Urine filtration membrane under a 4× objective, photographed by an automated digital microscope. Field of view: about 1.5 mm wide and 1.1 mm high.
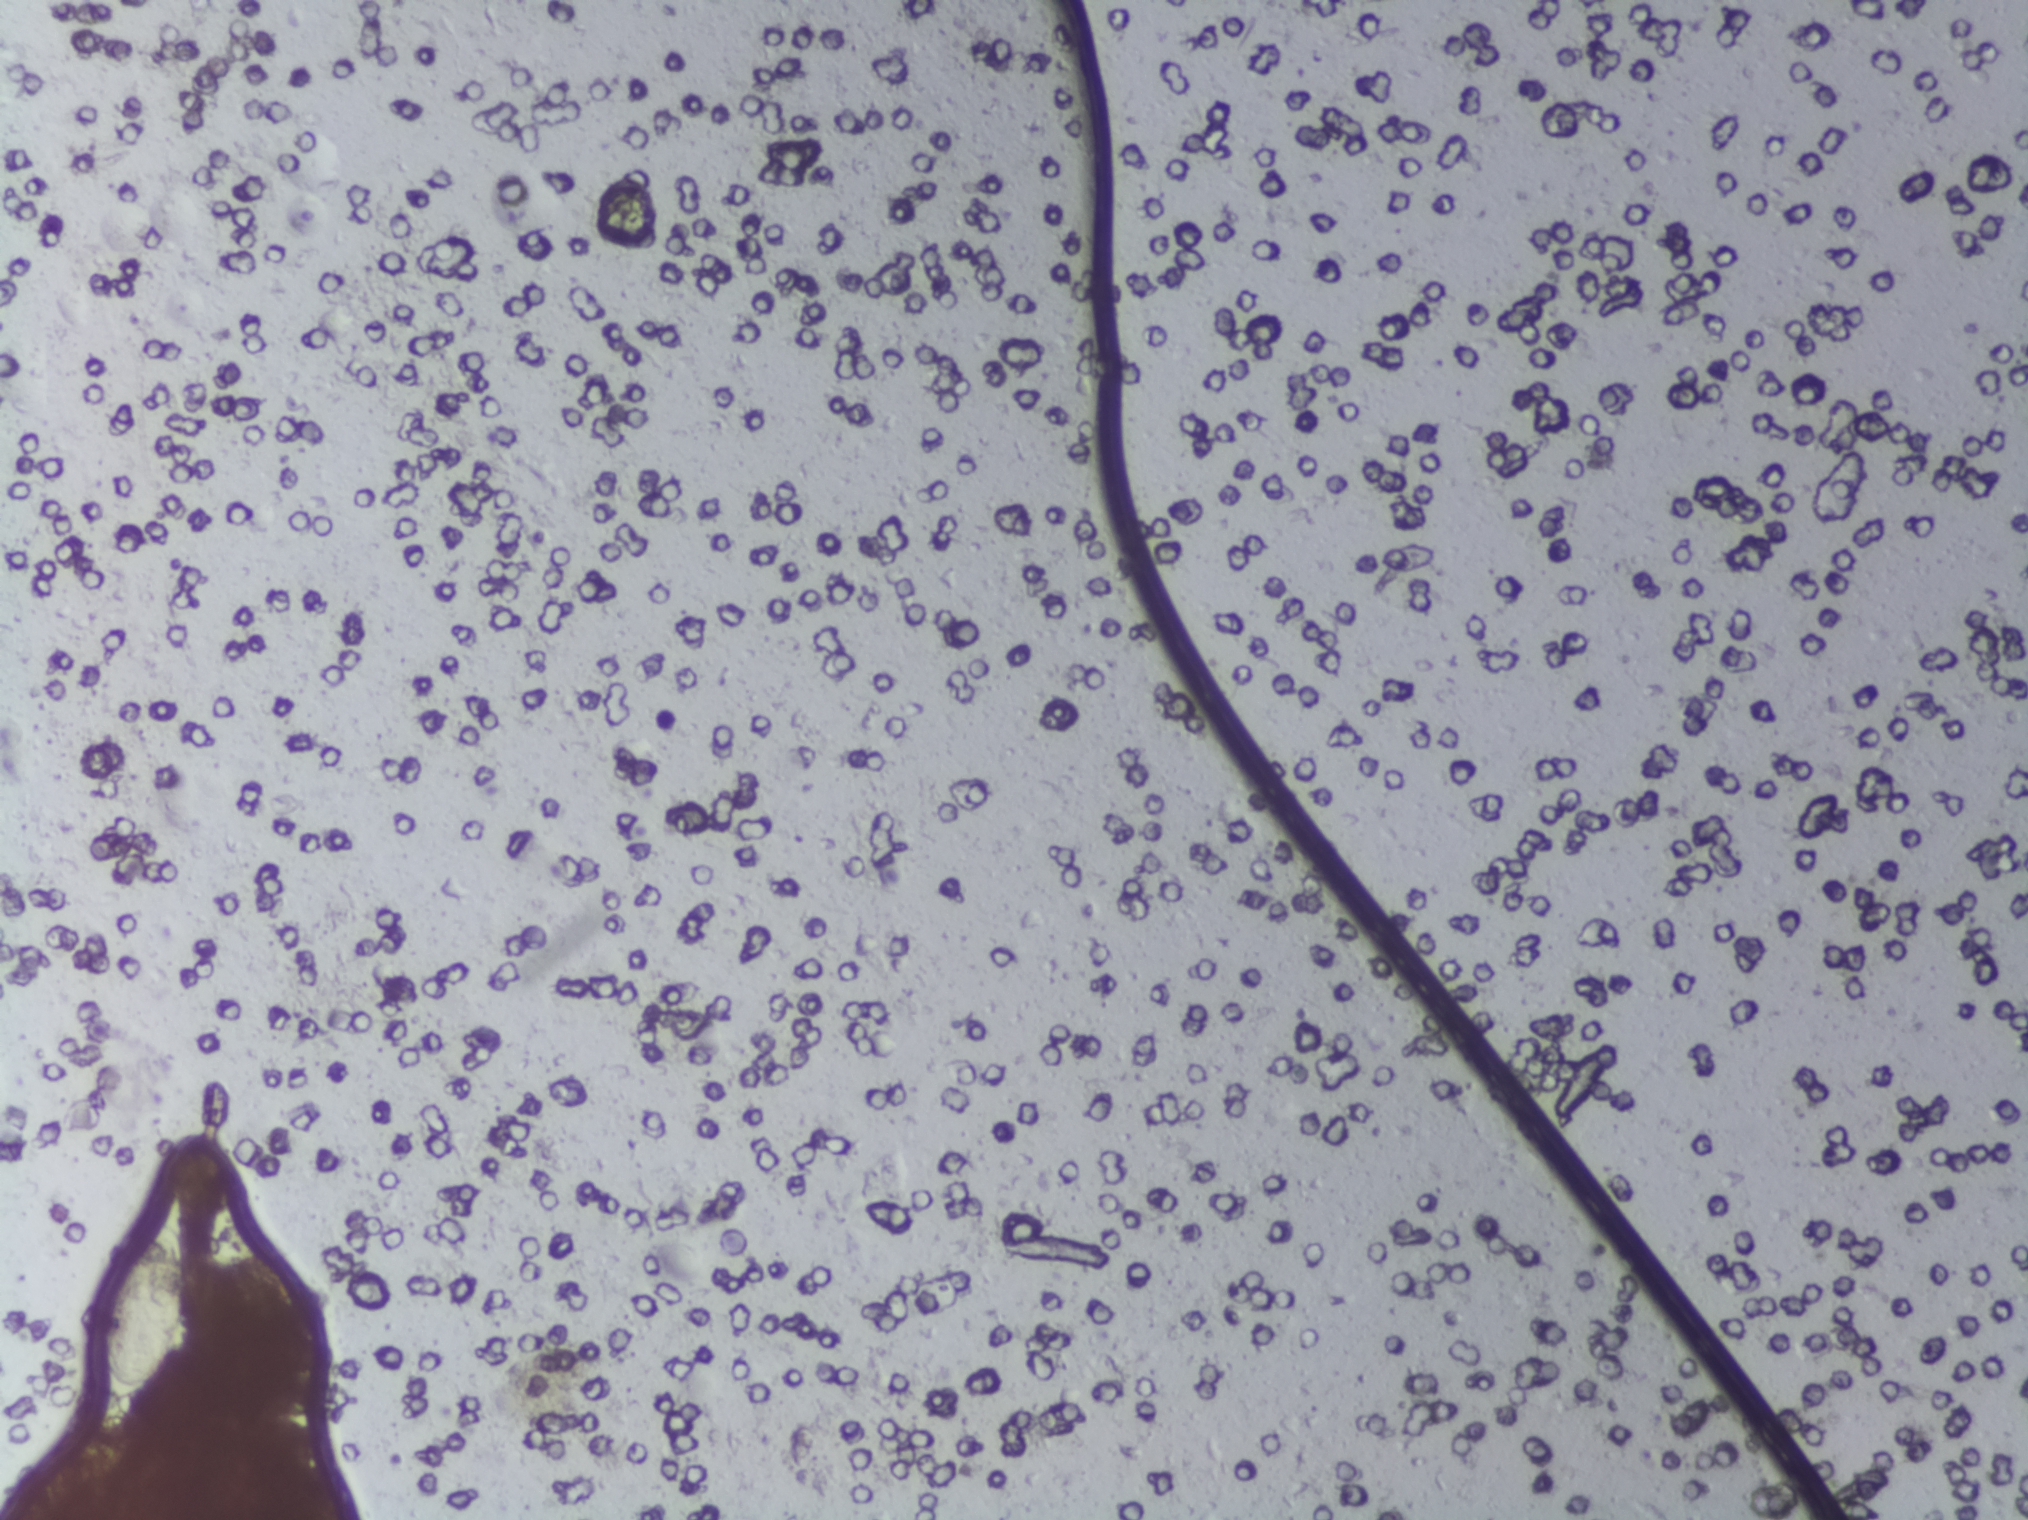
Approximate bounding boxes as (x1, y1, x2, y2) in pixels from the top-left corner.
Schistosoma eggs are outlined in one area of this image: (87, 1217, 189, 1408). An outlined area can hold more than one egg. A marked egg may occasionally be S. mansoni rather than S. haematobium.